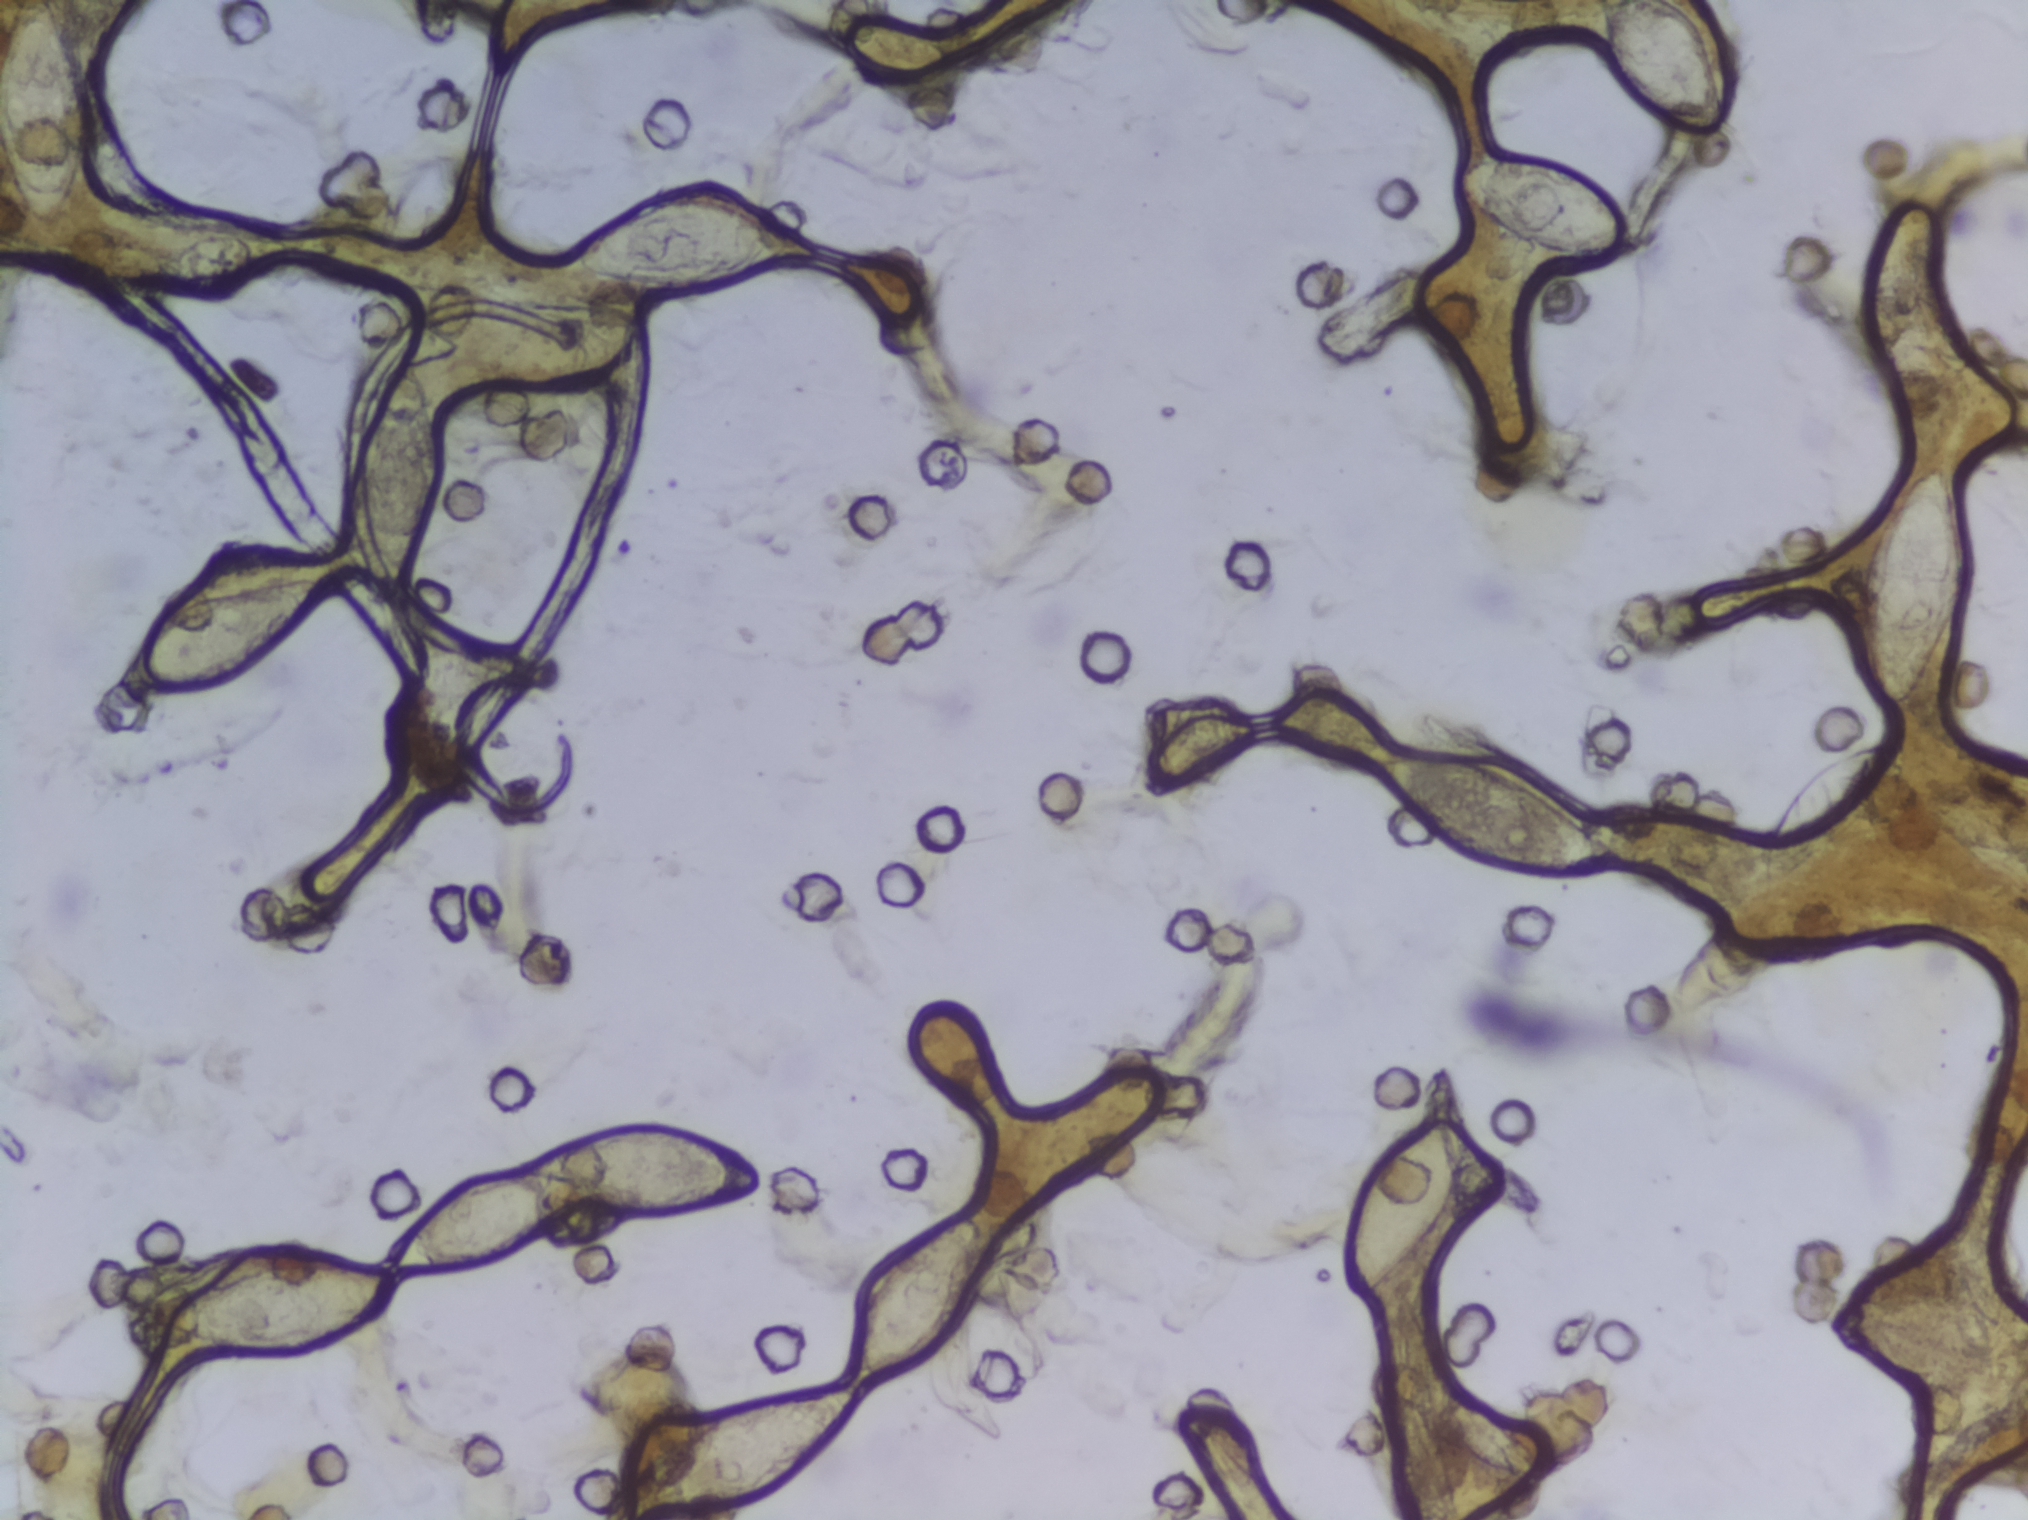
Photomicrograph of a urine filtration membrane, 4× objective.
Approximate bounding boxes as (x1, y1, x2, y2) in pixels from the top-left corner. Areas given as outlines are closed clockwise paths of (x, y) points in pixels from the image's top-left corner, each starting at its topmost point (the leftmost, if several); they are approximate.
Schistosoma eggs, outlined areas: box (0, 0, 87, 234) (reaching the left and top edges of the frame); outline (639, 1124), (704, 1134), (754, 1163), (758, 1180), (742, 1193), (683, 1212), (612, 1210), (584, 1202), (553, 1231), (509, 1256), (437, 1275), (397, 1275), (391, 1298), (373, 1316), (341, 1340), (317, 1347), (215, 1347), (138, 1314), (104, 1288), (119, 1269), (186, 1261), (236, 1242), (298, 1242), (389, 1265), (412, 1229), (457, 1183), (524, 1172), (532, 1157), (571, 1140) (eggs clustered together); box (108, 558, 333, 697); box (359, 348, 443, 590); box (565, 184, 817, 293); outline (962, 1217), (977, 1222), (984, 1250), (961, 1315), (917, 1363), (859, 1385), (857, 1406), (805, 1469), (759, 1499), (700, 1517), (638, 1514), (641, 1487), (708, 1418), (766, 1395), (856, 1385), (854, 1325), (870, 1283), (910, 1242) (reaching the bottom edge of the frame); box (824, 17, 955, 82); box (1346, 1115, 1466, 1297); box (1373, 753, 1615, 879); box (1458, 154, 1640, 255); box (1595, 0, 1726, 137) (reaching the top edge of the frame); box (1757, 731, 1909, 907); box (1862, 456, 1971, 710); box (1865, 201, 1942, 364). A single outlined area may contain several eggs.